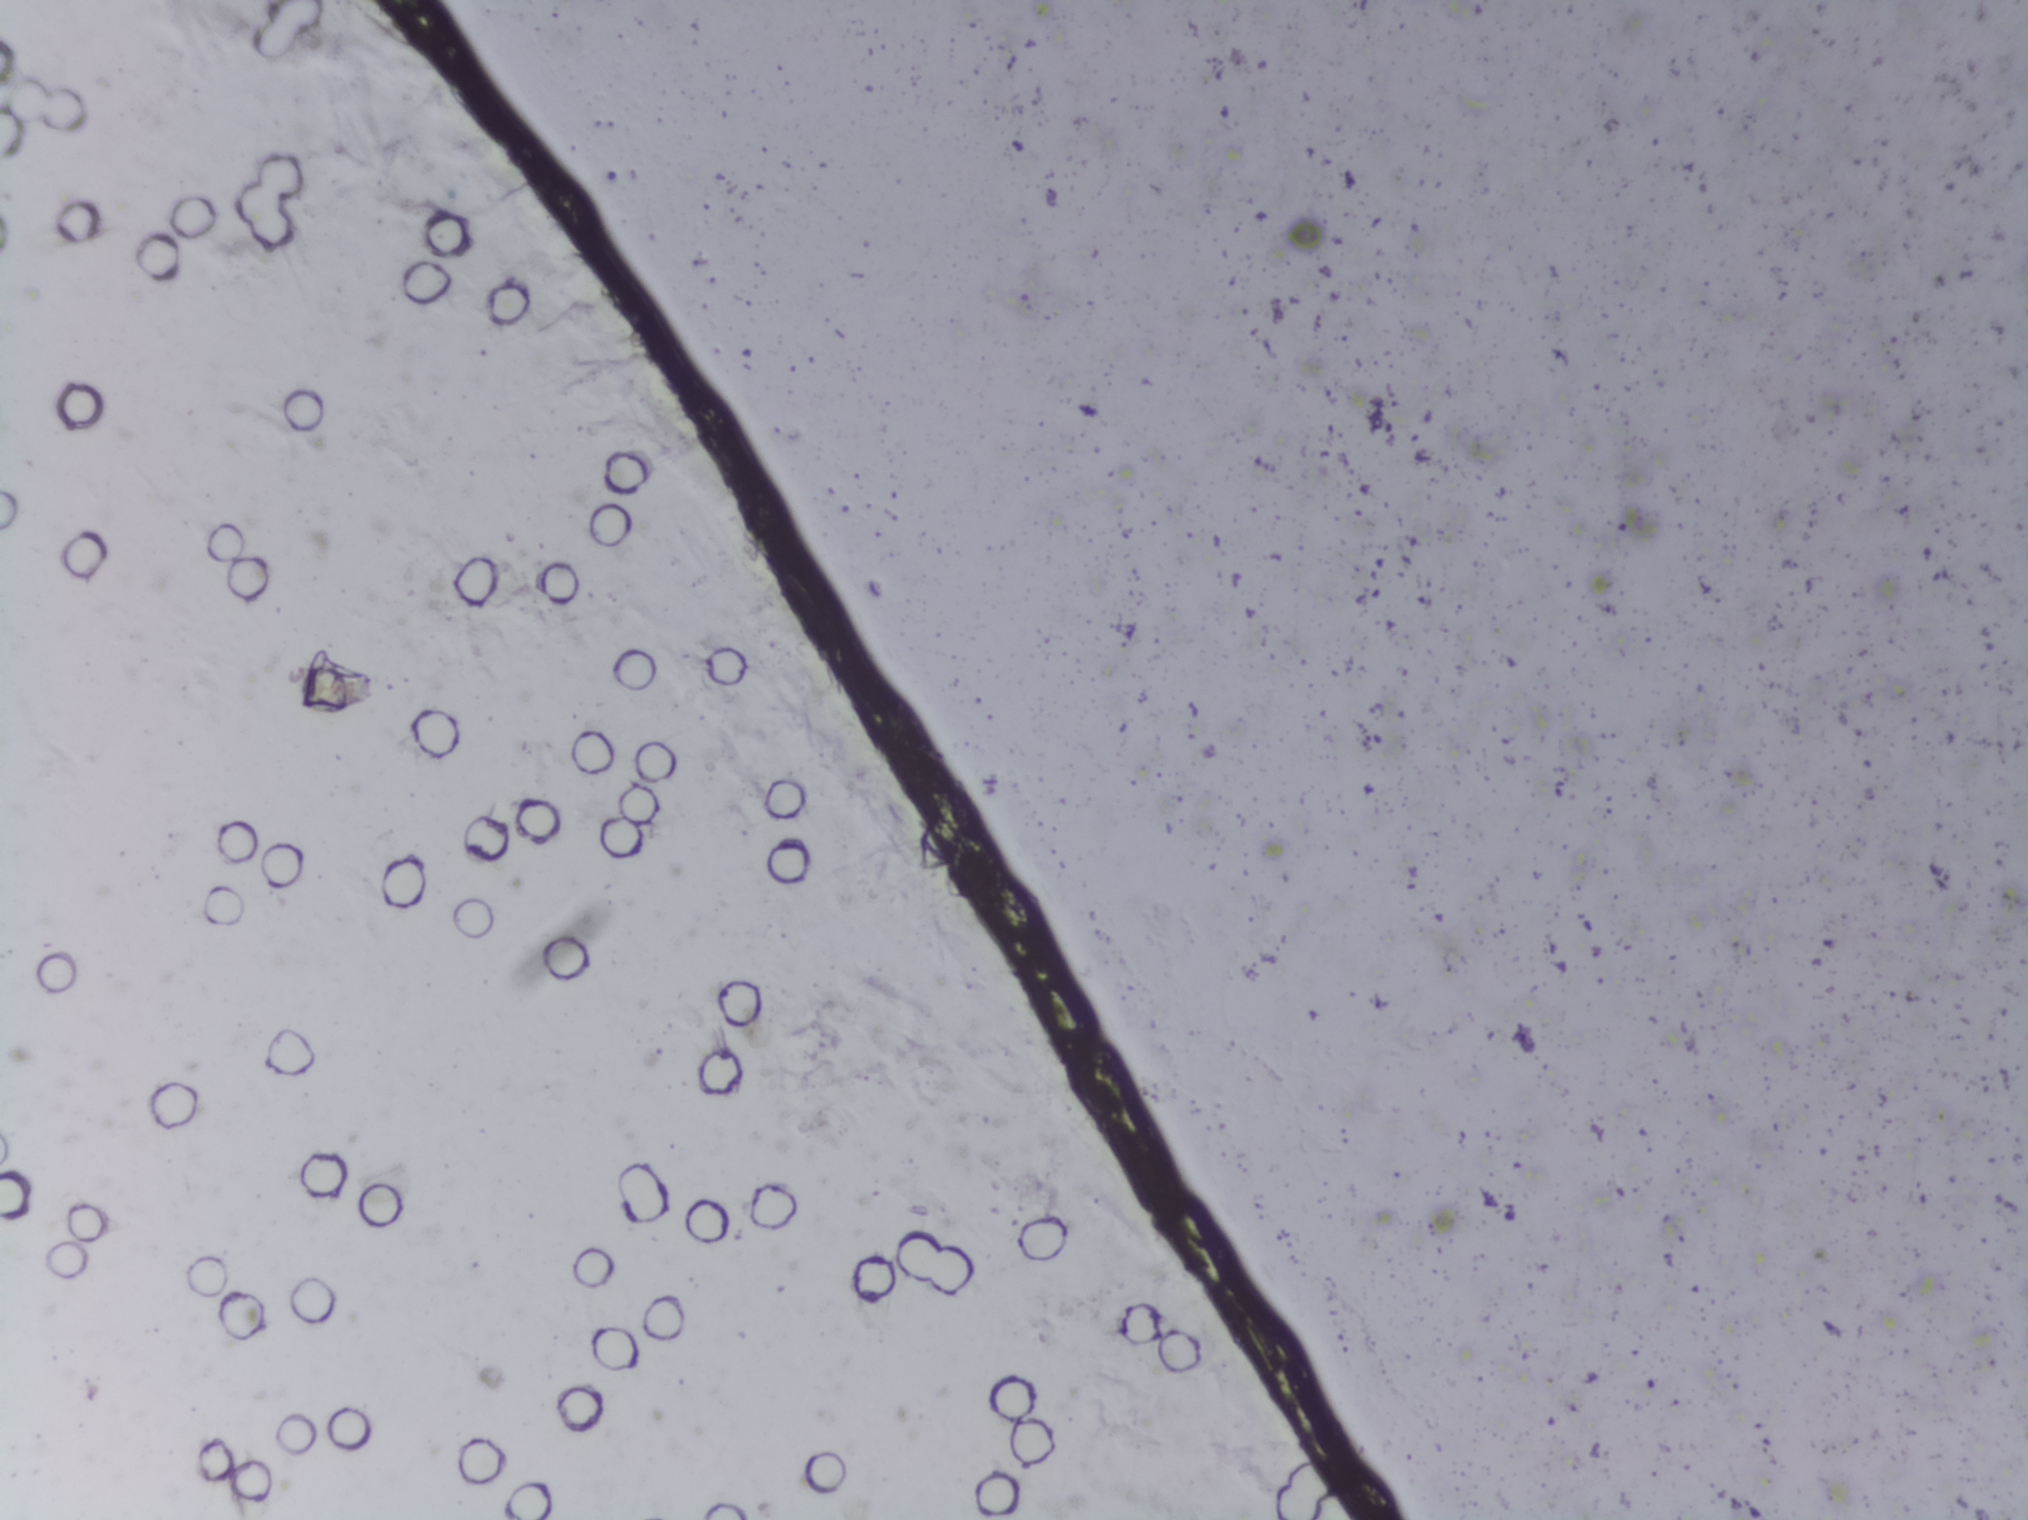
Photomicrograph of a urine filtration membrane, 4× objective.
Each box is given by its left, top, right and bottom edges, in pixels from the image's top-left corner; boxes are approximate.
No Schistosoma egg is outlined in this image's expert annotation.